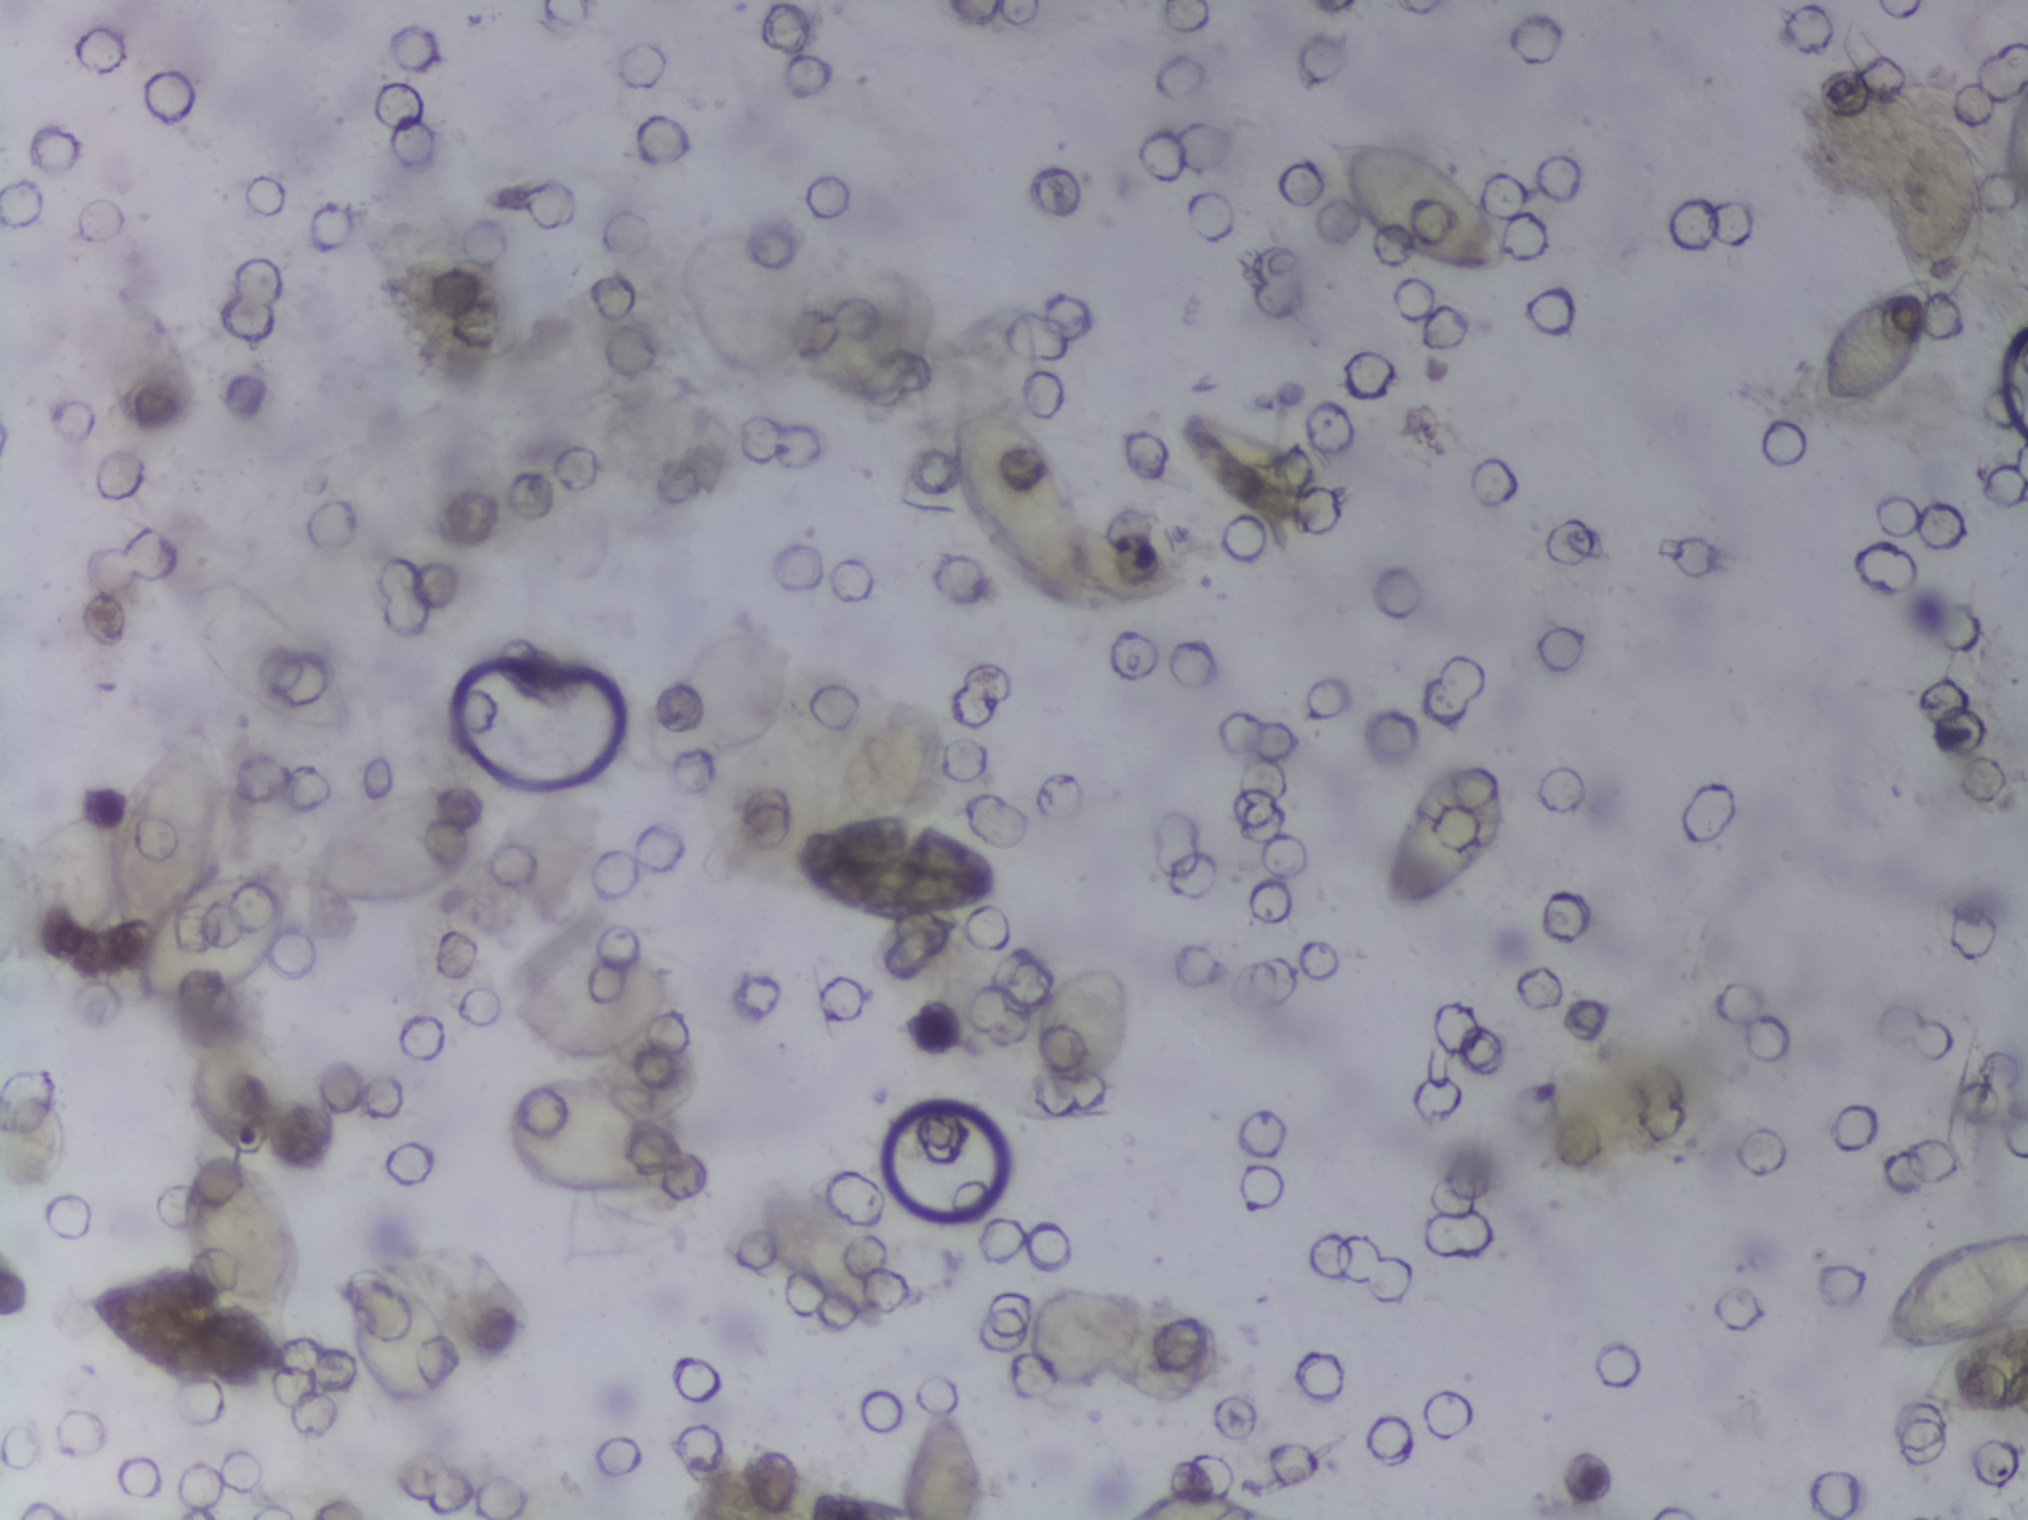
Microscope photograph (4× objective) of a membrane that a urine sample was filtered through.
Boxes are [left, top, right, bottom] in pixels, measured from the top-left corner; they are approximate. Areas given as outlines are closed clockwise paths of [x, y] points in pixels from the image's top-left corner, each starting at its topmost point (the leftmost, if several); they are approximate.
Schistosoma eggs, outlined areas: outline [197, 714], [211, 722], [229, 775], [234, 831], [222, 868], [287, 873], [315, 831], [352, 805], [446, 782], [476, 790], [492, 803], [491, 856], [461, 887], [416, 904], [355, 906], [296, 892], [292, 927], [280, 953], [254, 981], [205, 1002], [167, 1010], [136, 1006], [131, 958], [122, 955], [116, 924], [59, 990], [44, 986], [31, 971], [26, 950], [0, 973], [0, 810], [26, 837], [94, 795], [102, 794], [112, 809], [162, 736] (a cluster of eggs; reaching the left edge of the frame); box [79, 1151, 304, 1393]; box [382, 1242, 532, 1356]; box [495, 1072, 707, 1270]; box [503, 944, 677, 1061]; box [760, 1182, 892, 1339]; box [792, 815, 1004, 926]; box [897, 1394, 990, 1519] (reaching the bottom edge of the frame); outline [951, 385], [1021, 412], [1044, 429], [1073, 470], [1090, 522], [1132, 535], [1180, 563], [1202, 590], [1200, 606], [1188, 613], [1150, 614], [1089, 599], [1081, 613], [1068, 615], [1028, 590], [959, 513], [950, 471]; box [1024, 957, 1133, 1112]; box [1120, 1483, 1277, 1519] (reaching the bottom edge of the frame); box [1171, 412, 1332, 559]; box [1321, 135, 1509, 277]; box [1381, 761, 1507, 916]; outline [1938, 117], [1956, 120], [1982, 169], [1988, 241], [1980, 268], [1961, 299], [1947, 313], [1933, 315], [1920, 358], [1902, 382], [1865, 406], [1813, 418], [1811, 371], [1838, 316], [1904, 278], [1889, 244], [1884, 190], [1916, 137]; box [1872, 1230, 2027, 1415] (reaching the right edge of the frame). A single outlined area may contain several eggs.